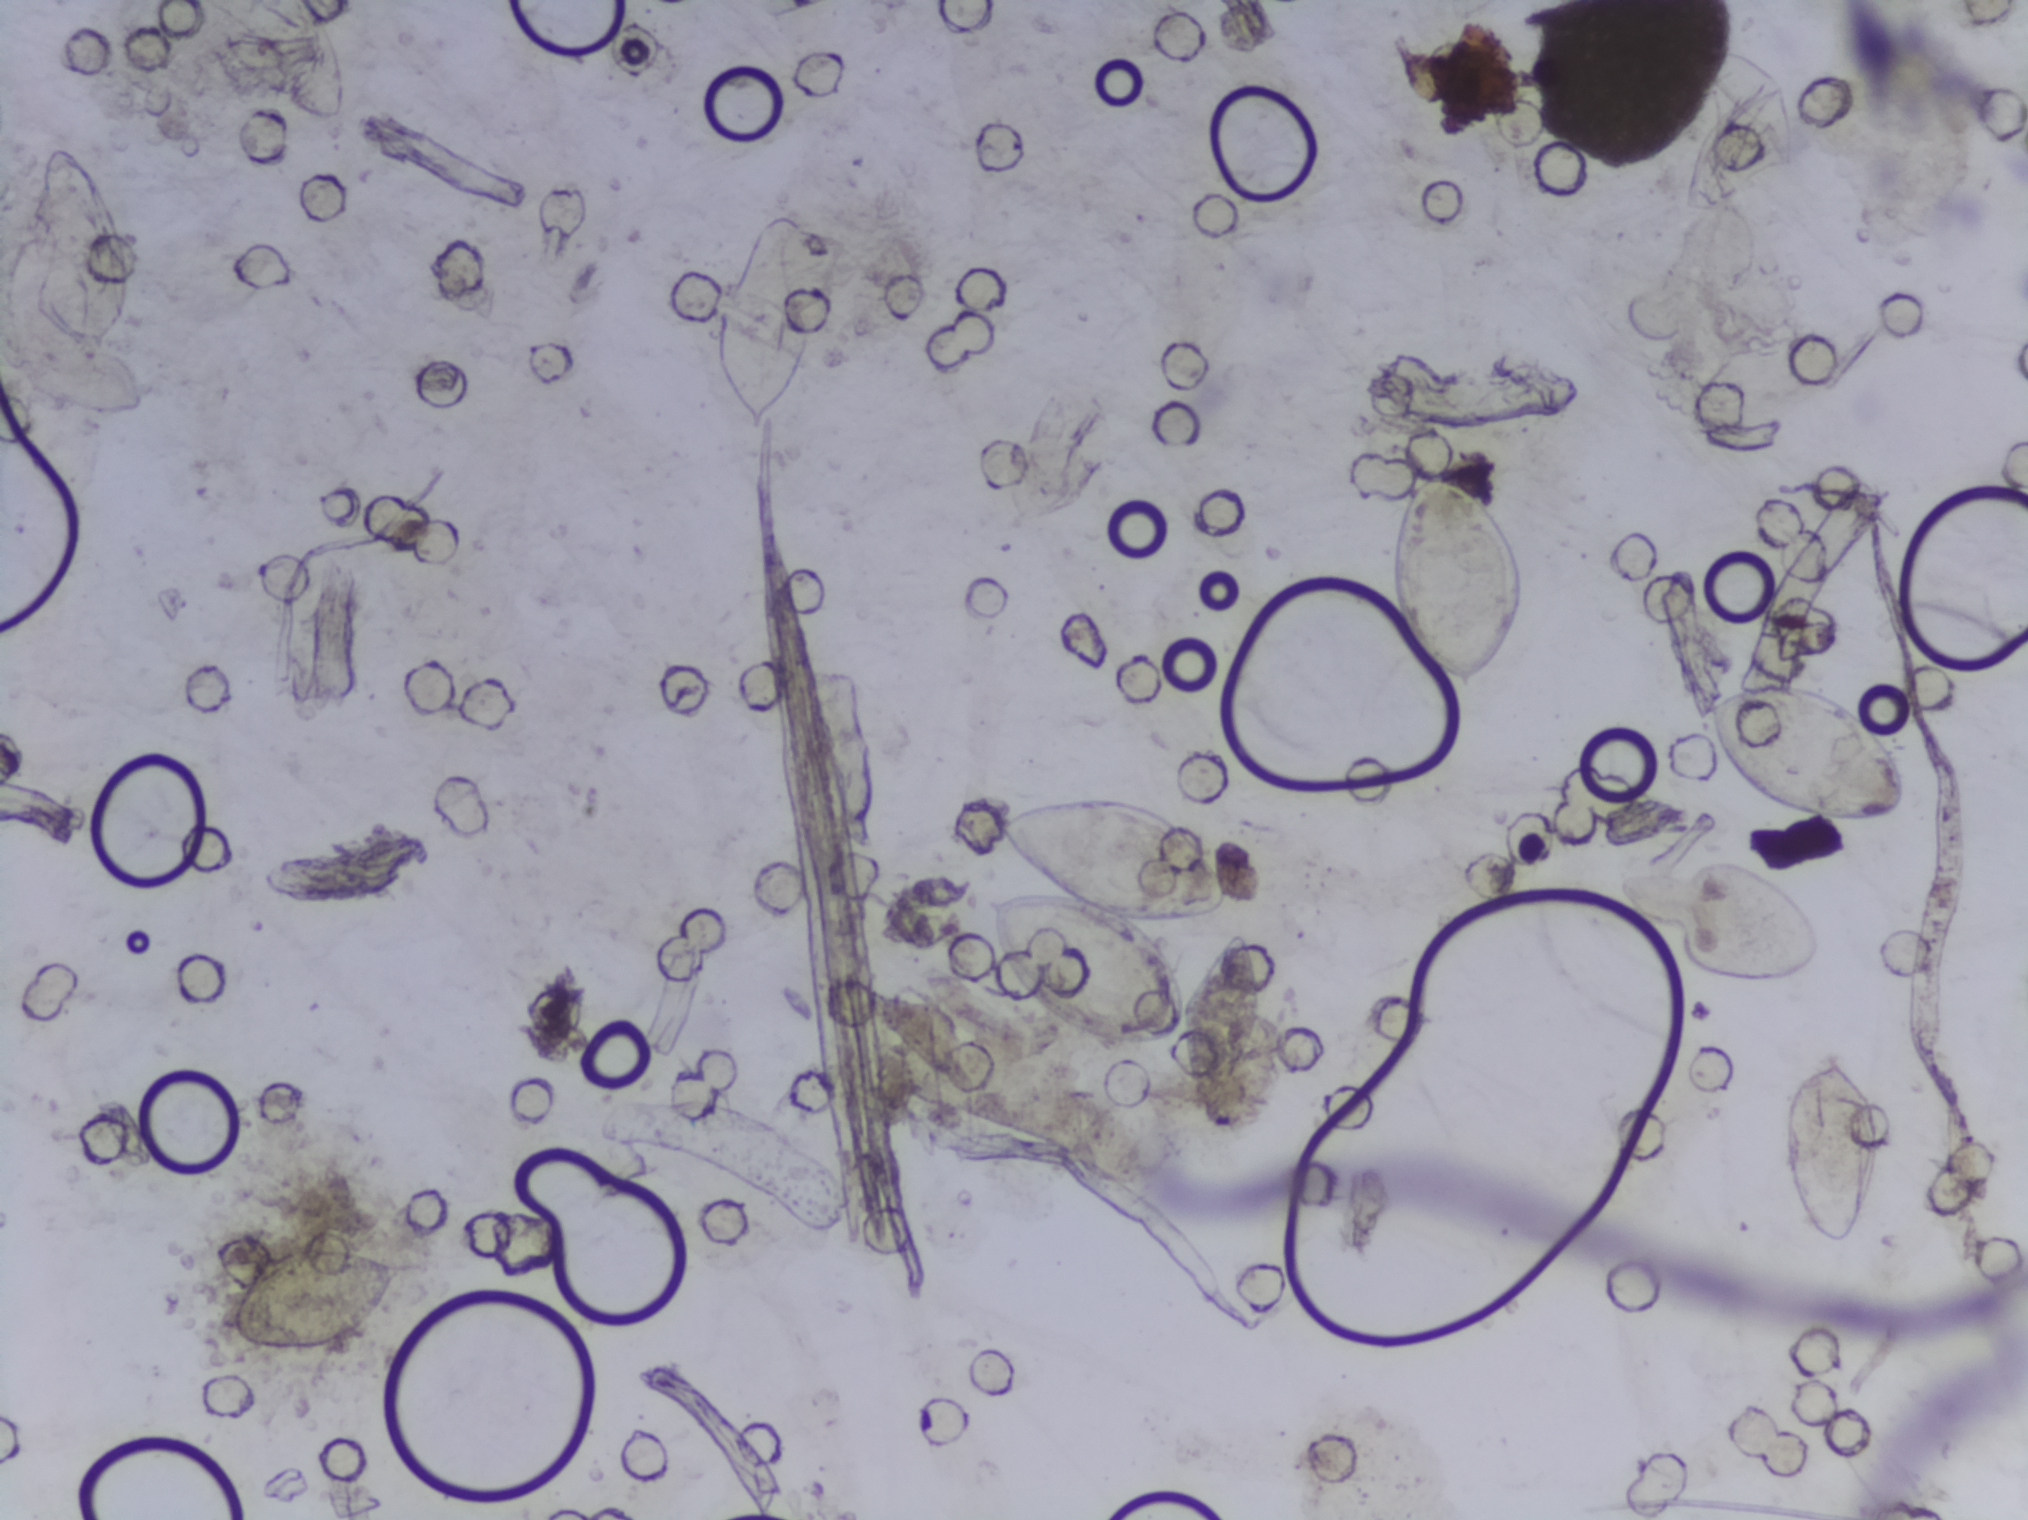
Urine filtration membrane under a 4× objective, photographed by an automated digital microscope.
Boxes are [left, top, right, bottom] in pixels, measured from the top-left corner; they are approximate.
The expert annotation outlines Schistosoma eggs at [28, 139, 134, 356]; [227, 1243, 411, 1354]; [711, 204, 829, 433]; [981, 795, 1265, 1120] (a cluster of eggs); [1388, 462, 1529, 695]; [1703, 683, 1914, 827]; [1782, 1045, 1884, 1247]. Marked pixels, not the boxes around them: about 5.4% of the image. Eggs that touch can end up inside the same outlined area.